Urine filtration membrane under a 4× objective, photographed by an automated digital microscope.
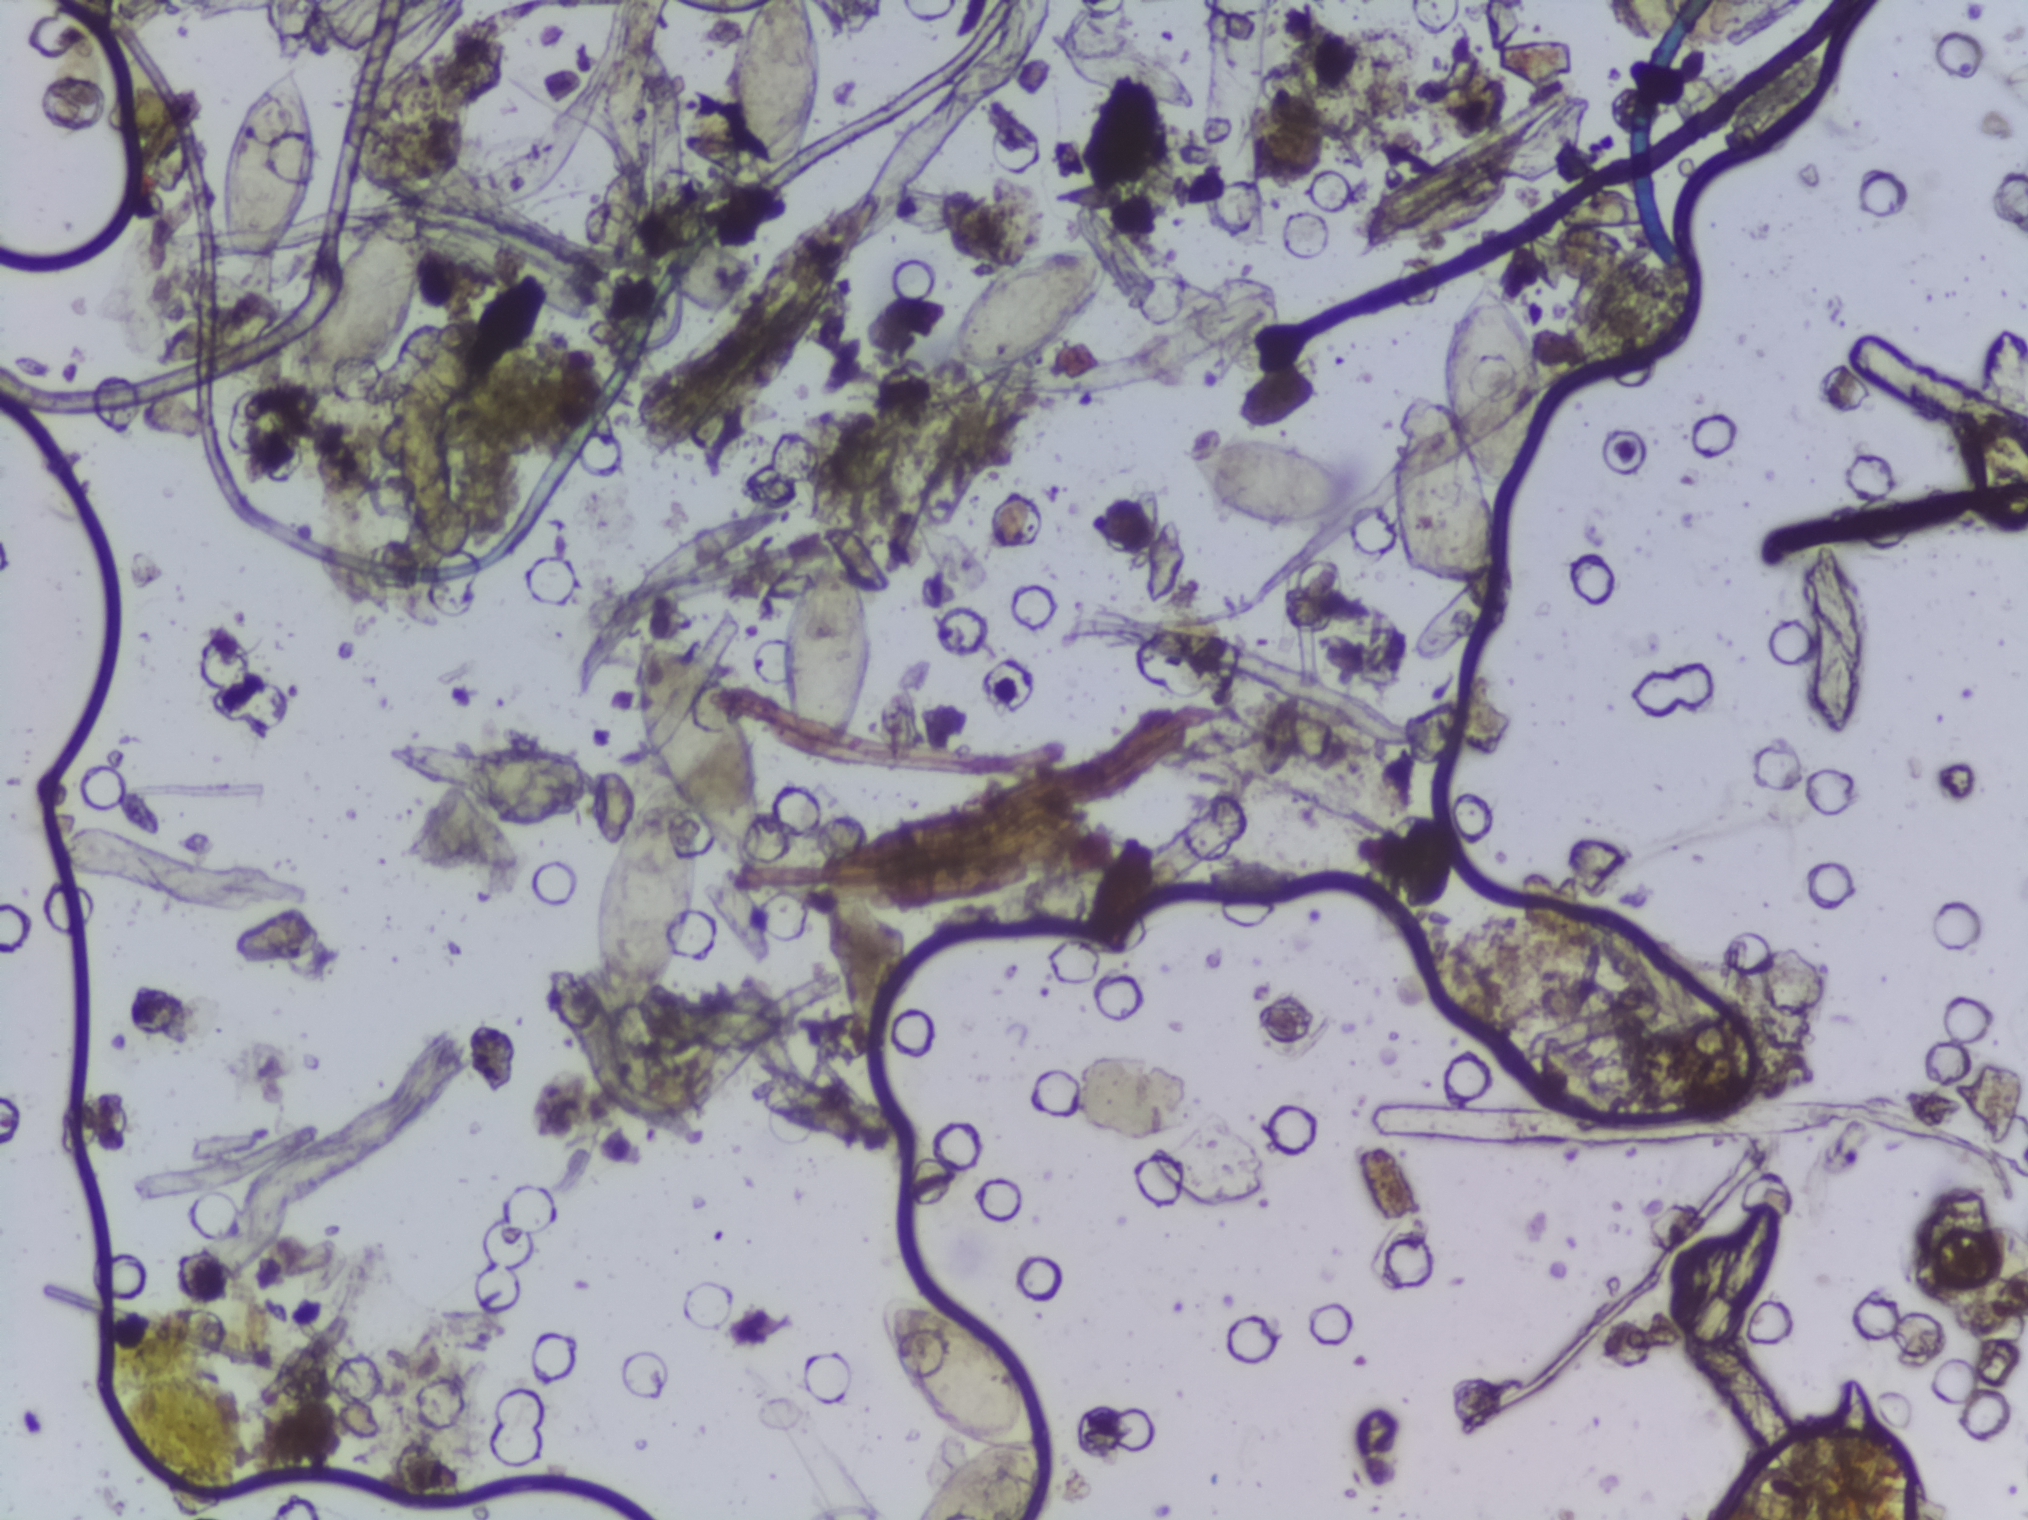
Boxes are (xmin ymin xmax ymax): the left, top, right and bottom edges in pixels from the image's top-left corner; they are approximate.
Schistosoma eggs, outlined areas: (xmin=218 ymin=63 xmax=315 ymax=271); (xmin=294 ymin=206 xmax=427 ymax=408); (xmin=589 ymin=628 xmax=775 ymax=1017); (xmin=727 ymin=0 xmax=823 ymax=196) (reaching the top edge of the frame); (xmin=774 ymin=535 xmax=880 ymax=767); (xmin=876 ymin=1291 xmax=1049 ymax=1519) (reaching the bottom edge of the frame); (xmin=943 ymin=243 xmax=1107 ymax=372); (xmin=1180 ymin=435 xmax=1355 ymax=534); (xmin=1439 ymin=274 xmax=1544 ymax=498). A single outlined area may contain several eggs.